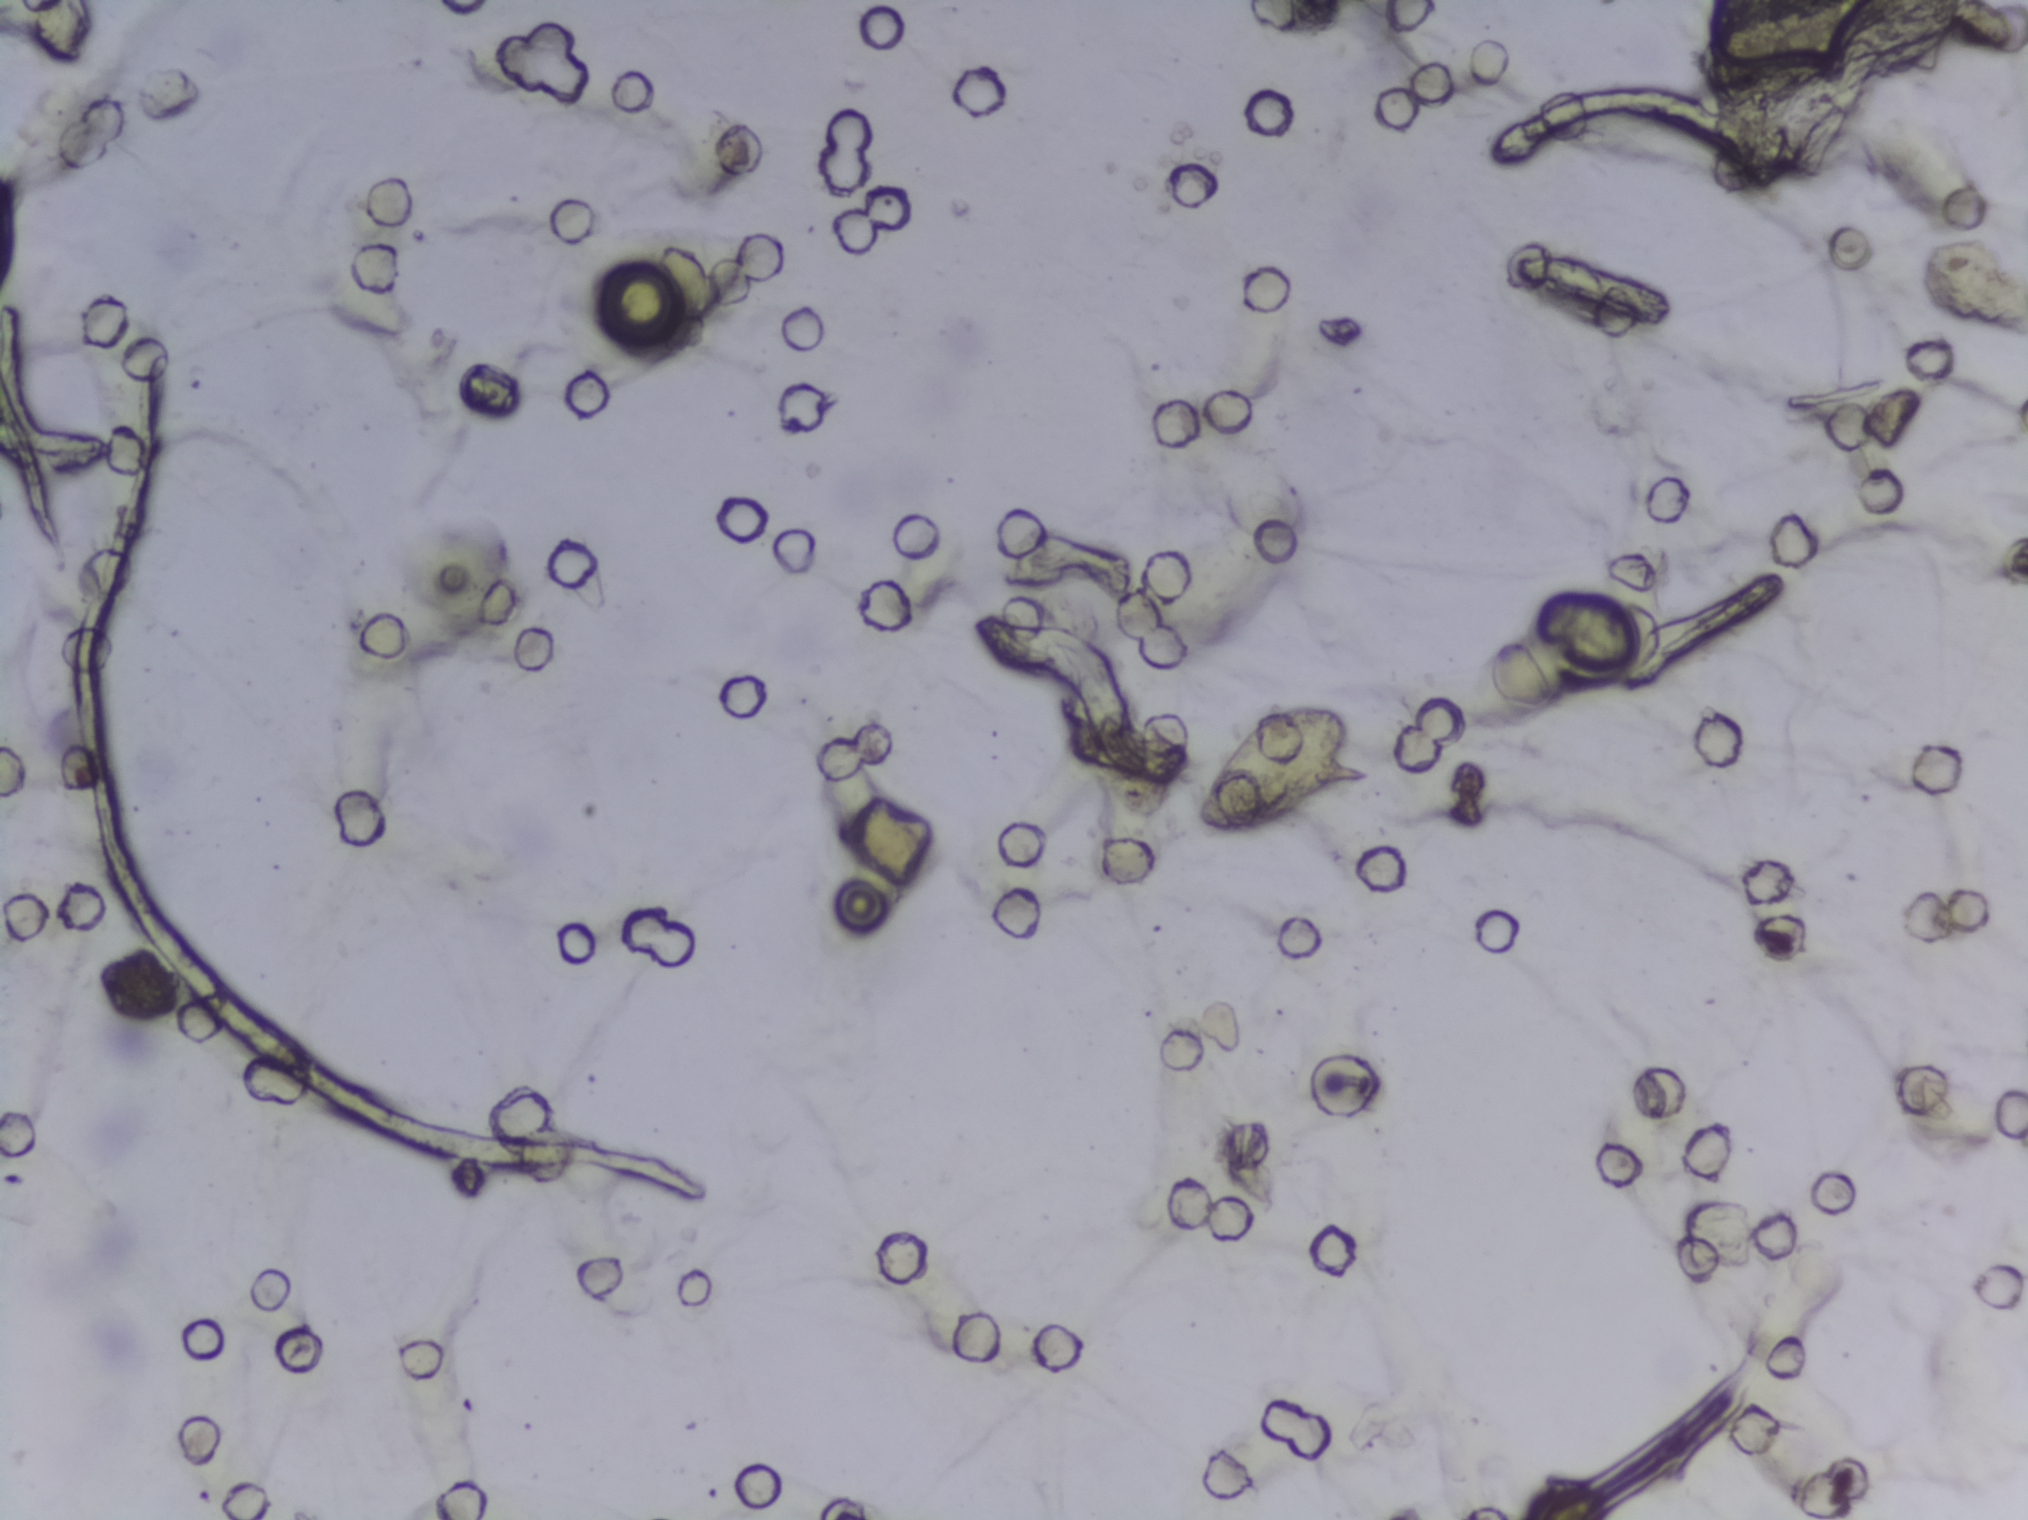
Photomicrograph of a urine filtration membrane, 4× objective.
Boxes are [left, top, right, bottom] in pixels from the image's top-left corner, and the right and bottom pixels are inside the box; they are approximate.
{"schistosoma_egg_areas_xyxy_px": [[1193, 705, 1369, 833]]}
A single outlined area may contain several eggs. Any one outlined egg may, rarely, be S. mansoni rather than S. haematobium.